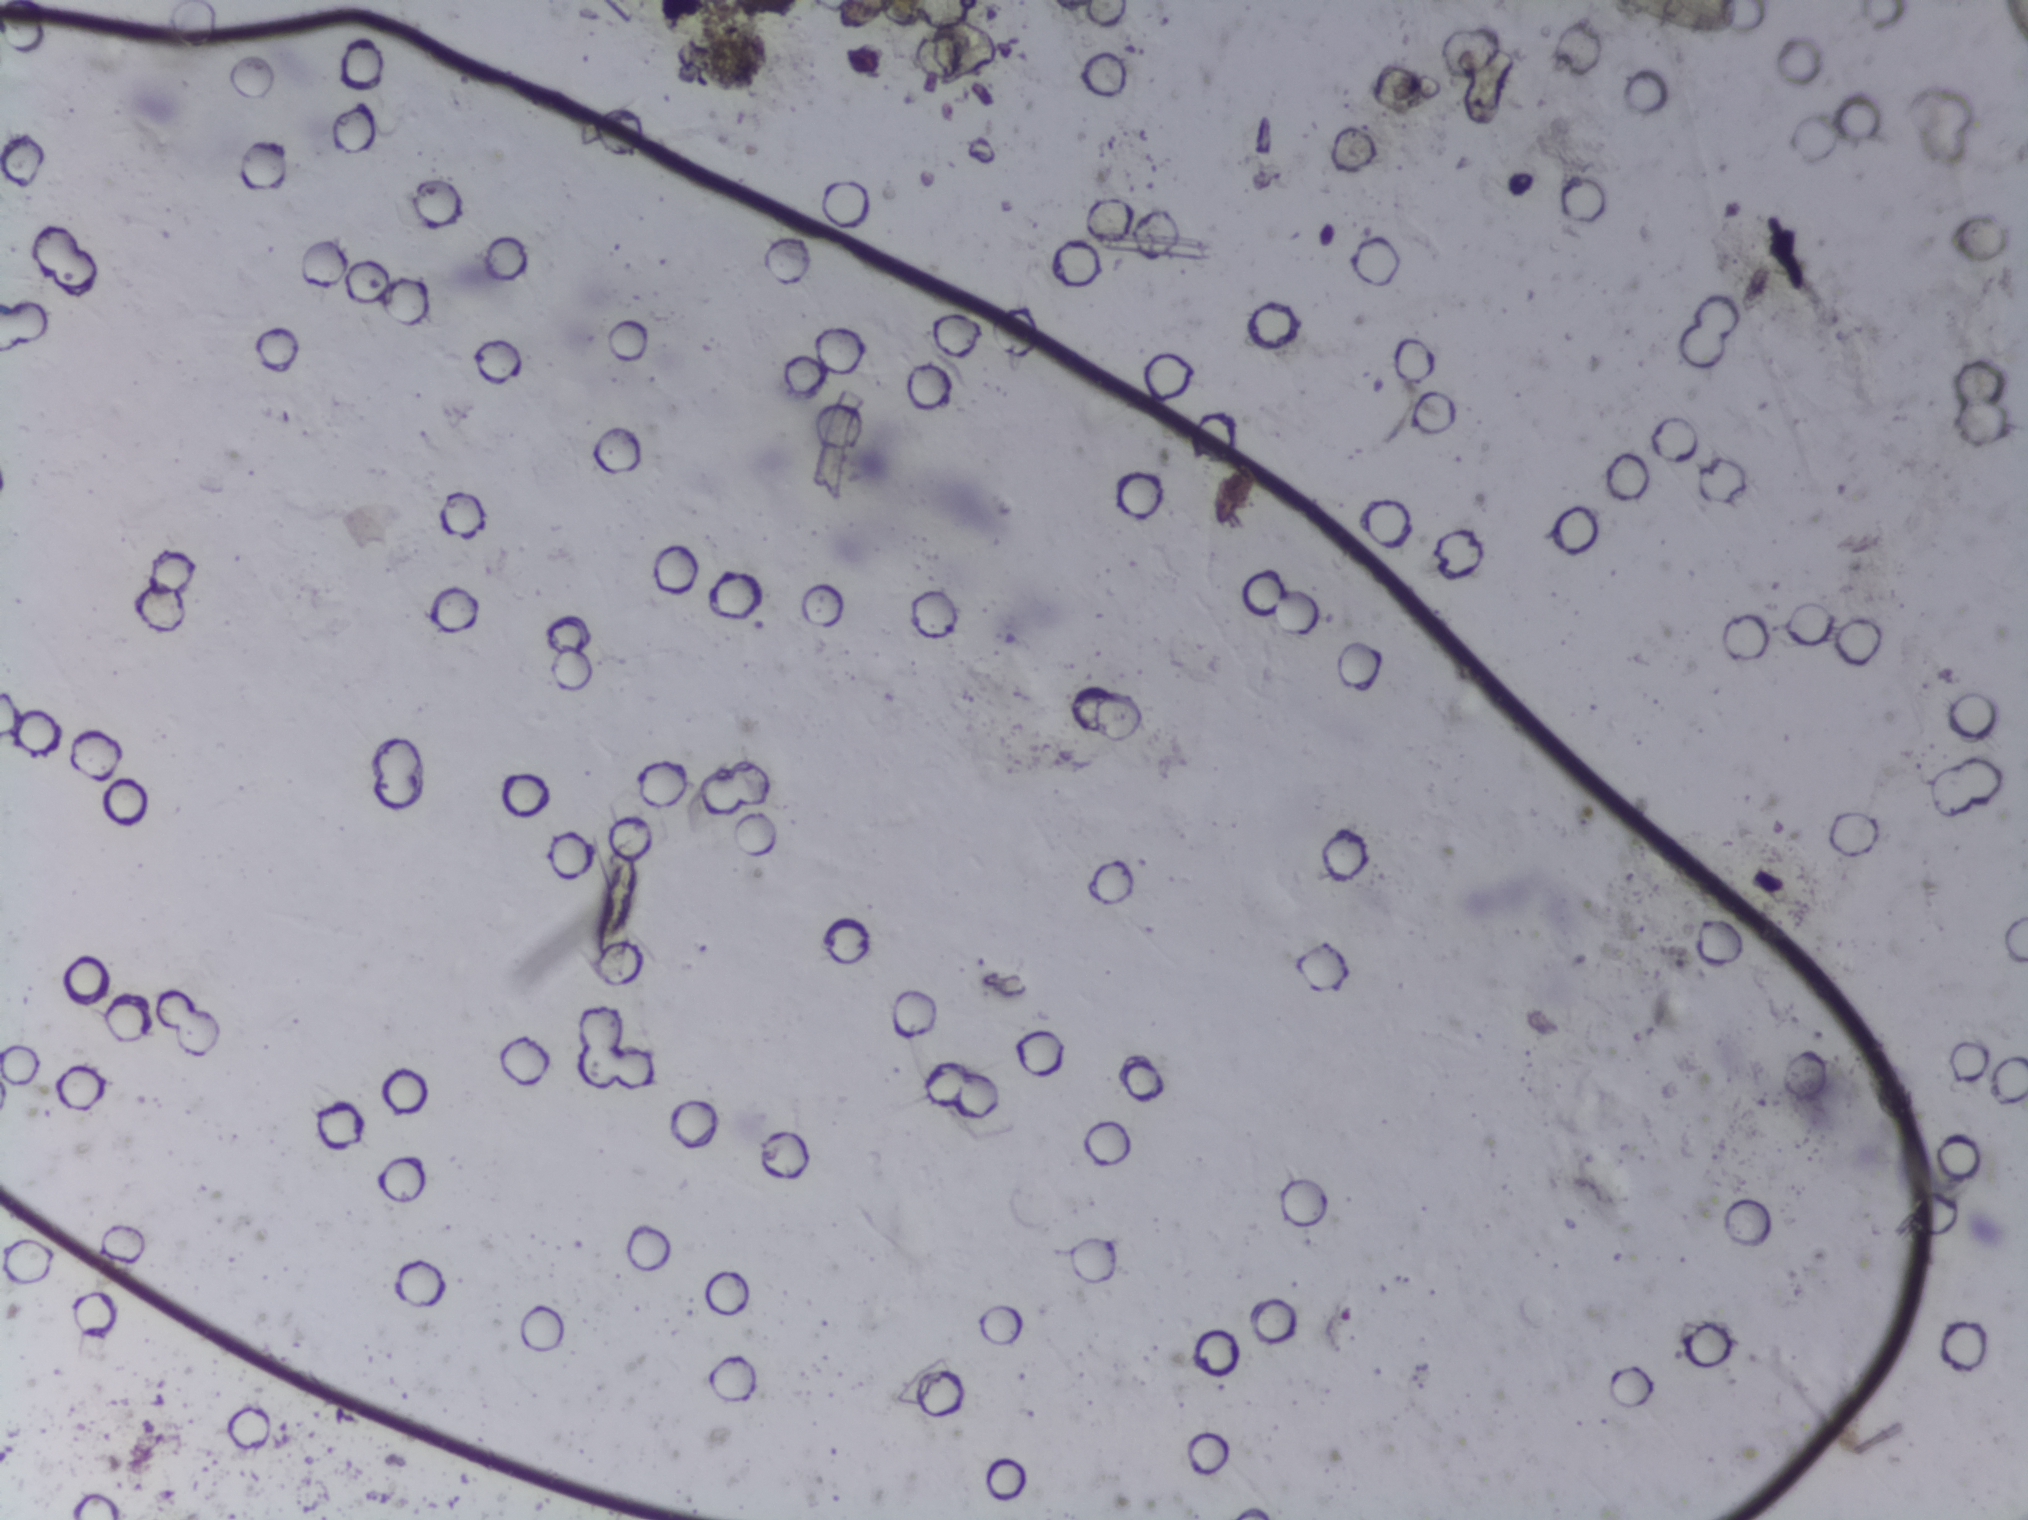
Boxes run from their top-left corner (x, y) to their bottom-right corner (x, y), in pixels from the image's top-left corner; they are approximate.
No area of this image was outlined as a Schistosoma egg.
Photograph from an automated digital microscope: urine filter membrane, 4× objective.